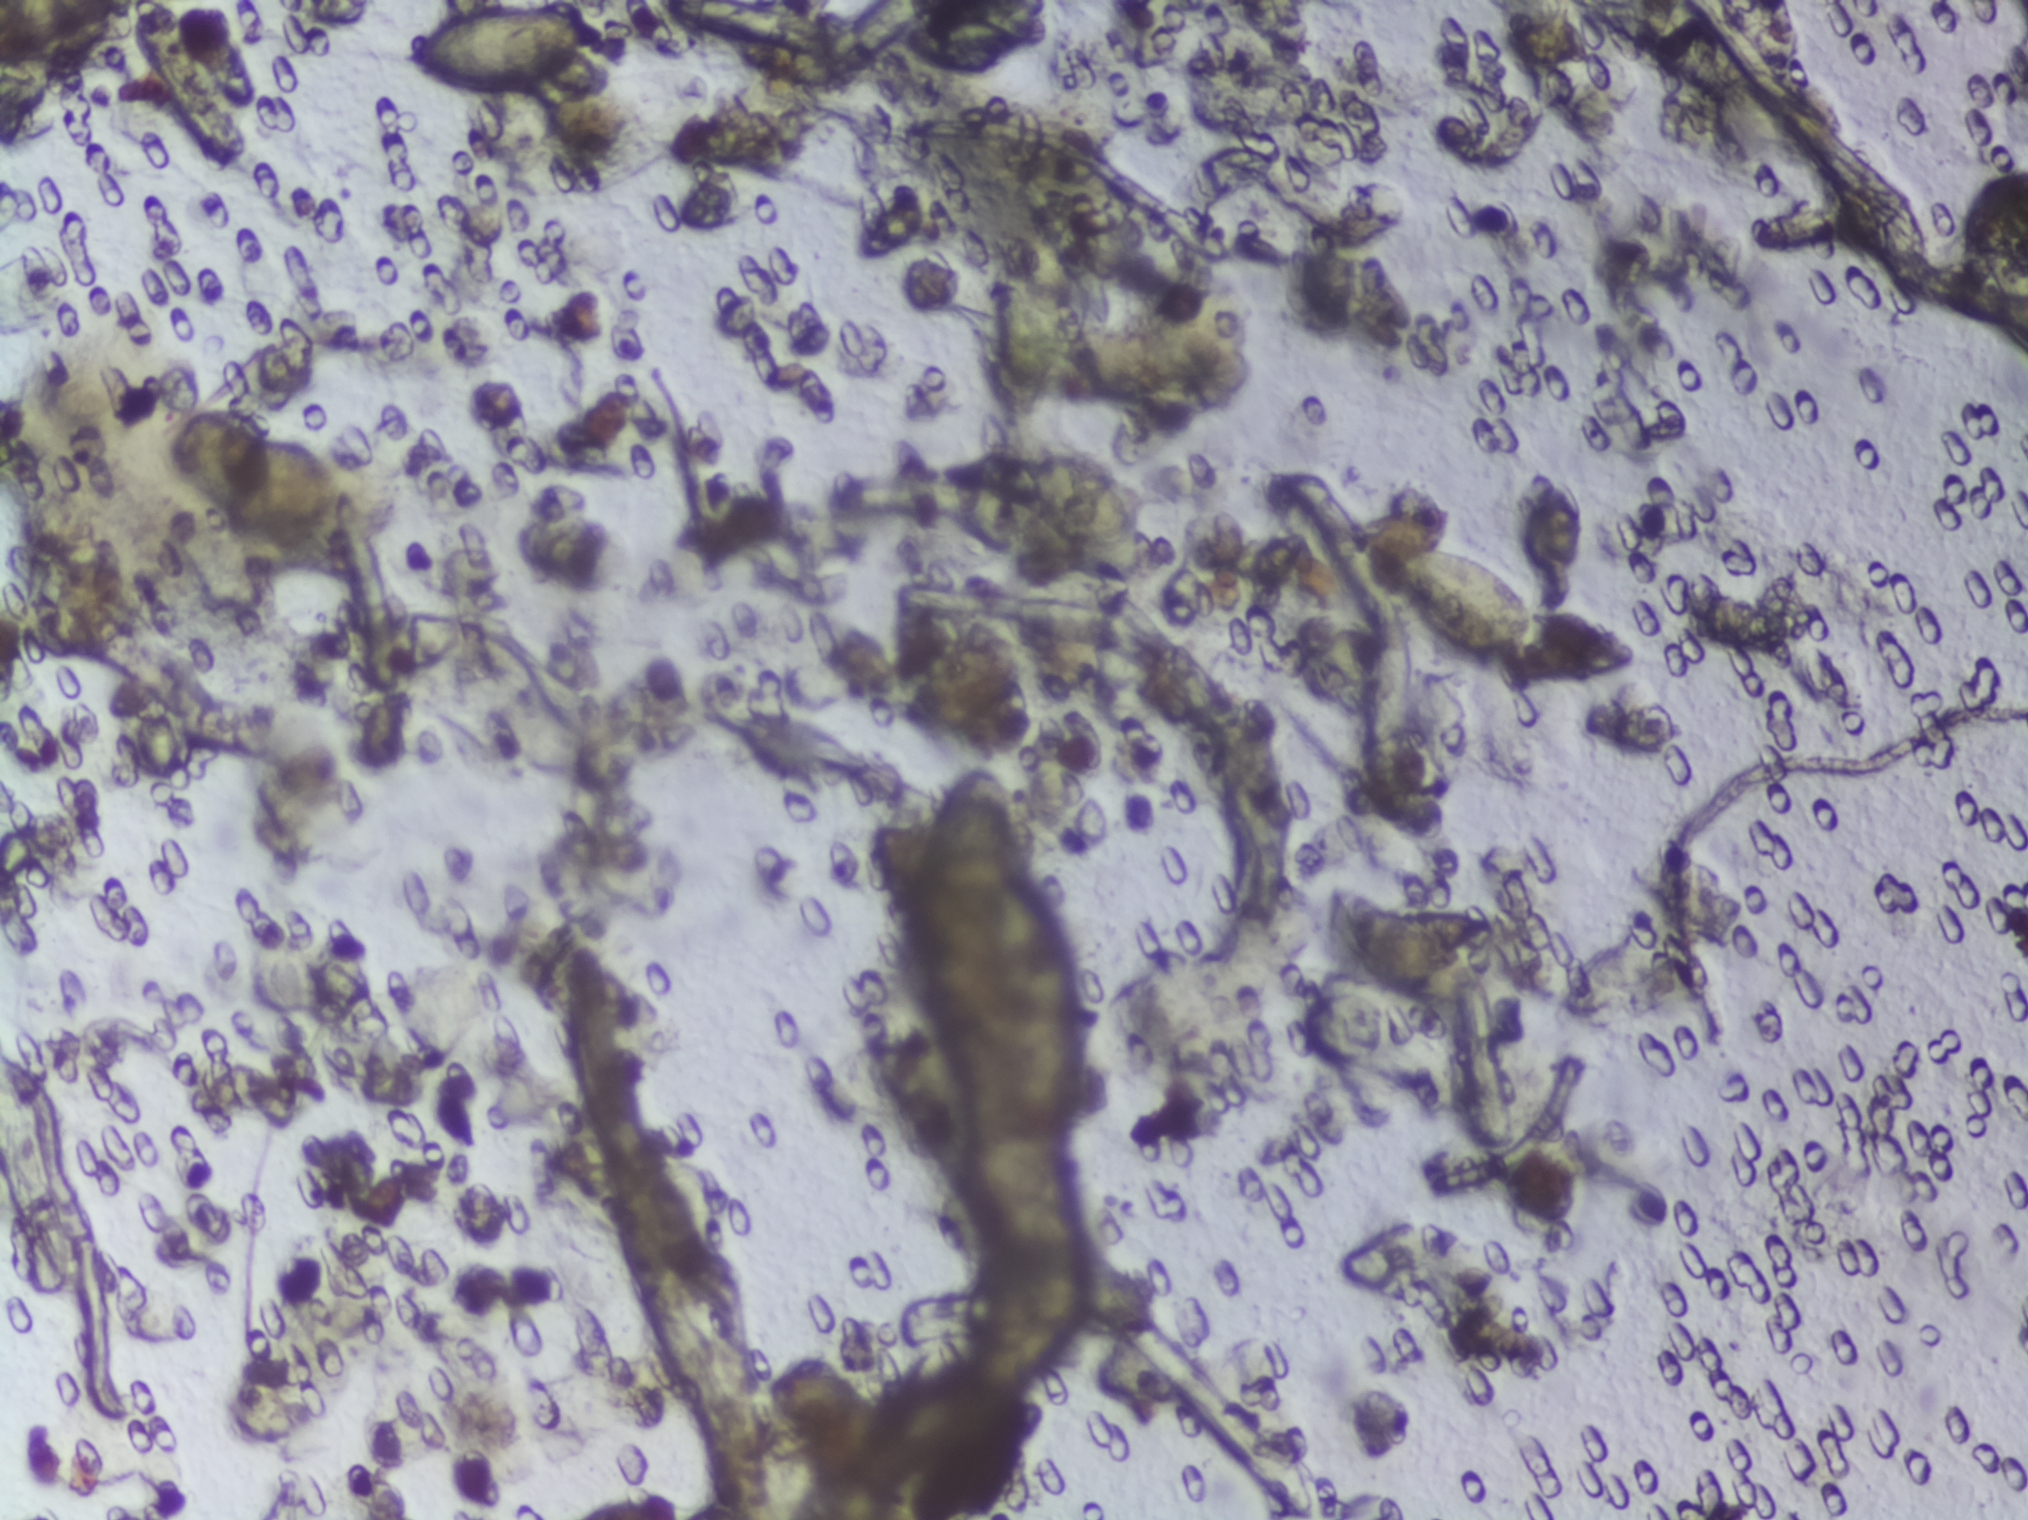
Urine filtration membrane under a 4× objective, photographed by an automated digital microscope. Field of view: about 1.5 mm wide and 1.1 mm high.
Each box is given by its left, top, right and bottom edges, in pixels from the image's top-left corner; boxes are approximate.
Schistosoma eggs, outlined areas: (left=174, top=415, right=343, bottom=532); (left=393, top=0, right=584, bottom=94) (reaching the top edge of the frame); (left=927, top=767, right=1012, bottom=921); (left=978, top=223, right=1070, bottom=417); (left=1026, top=455, right=1142, bottom=590); (left=1065, top=326, right=1258, bottom=421); (left=1348, top=906, right=1489, bottom=1006); (left=1363, top=536, right=1532, bottom=661). An outlined area can hold more than one egg.